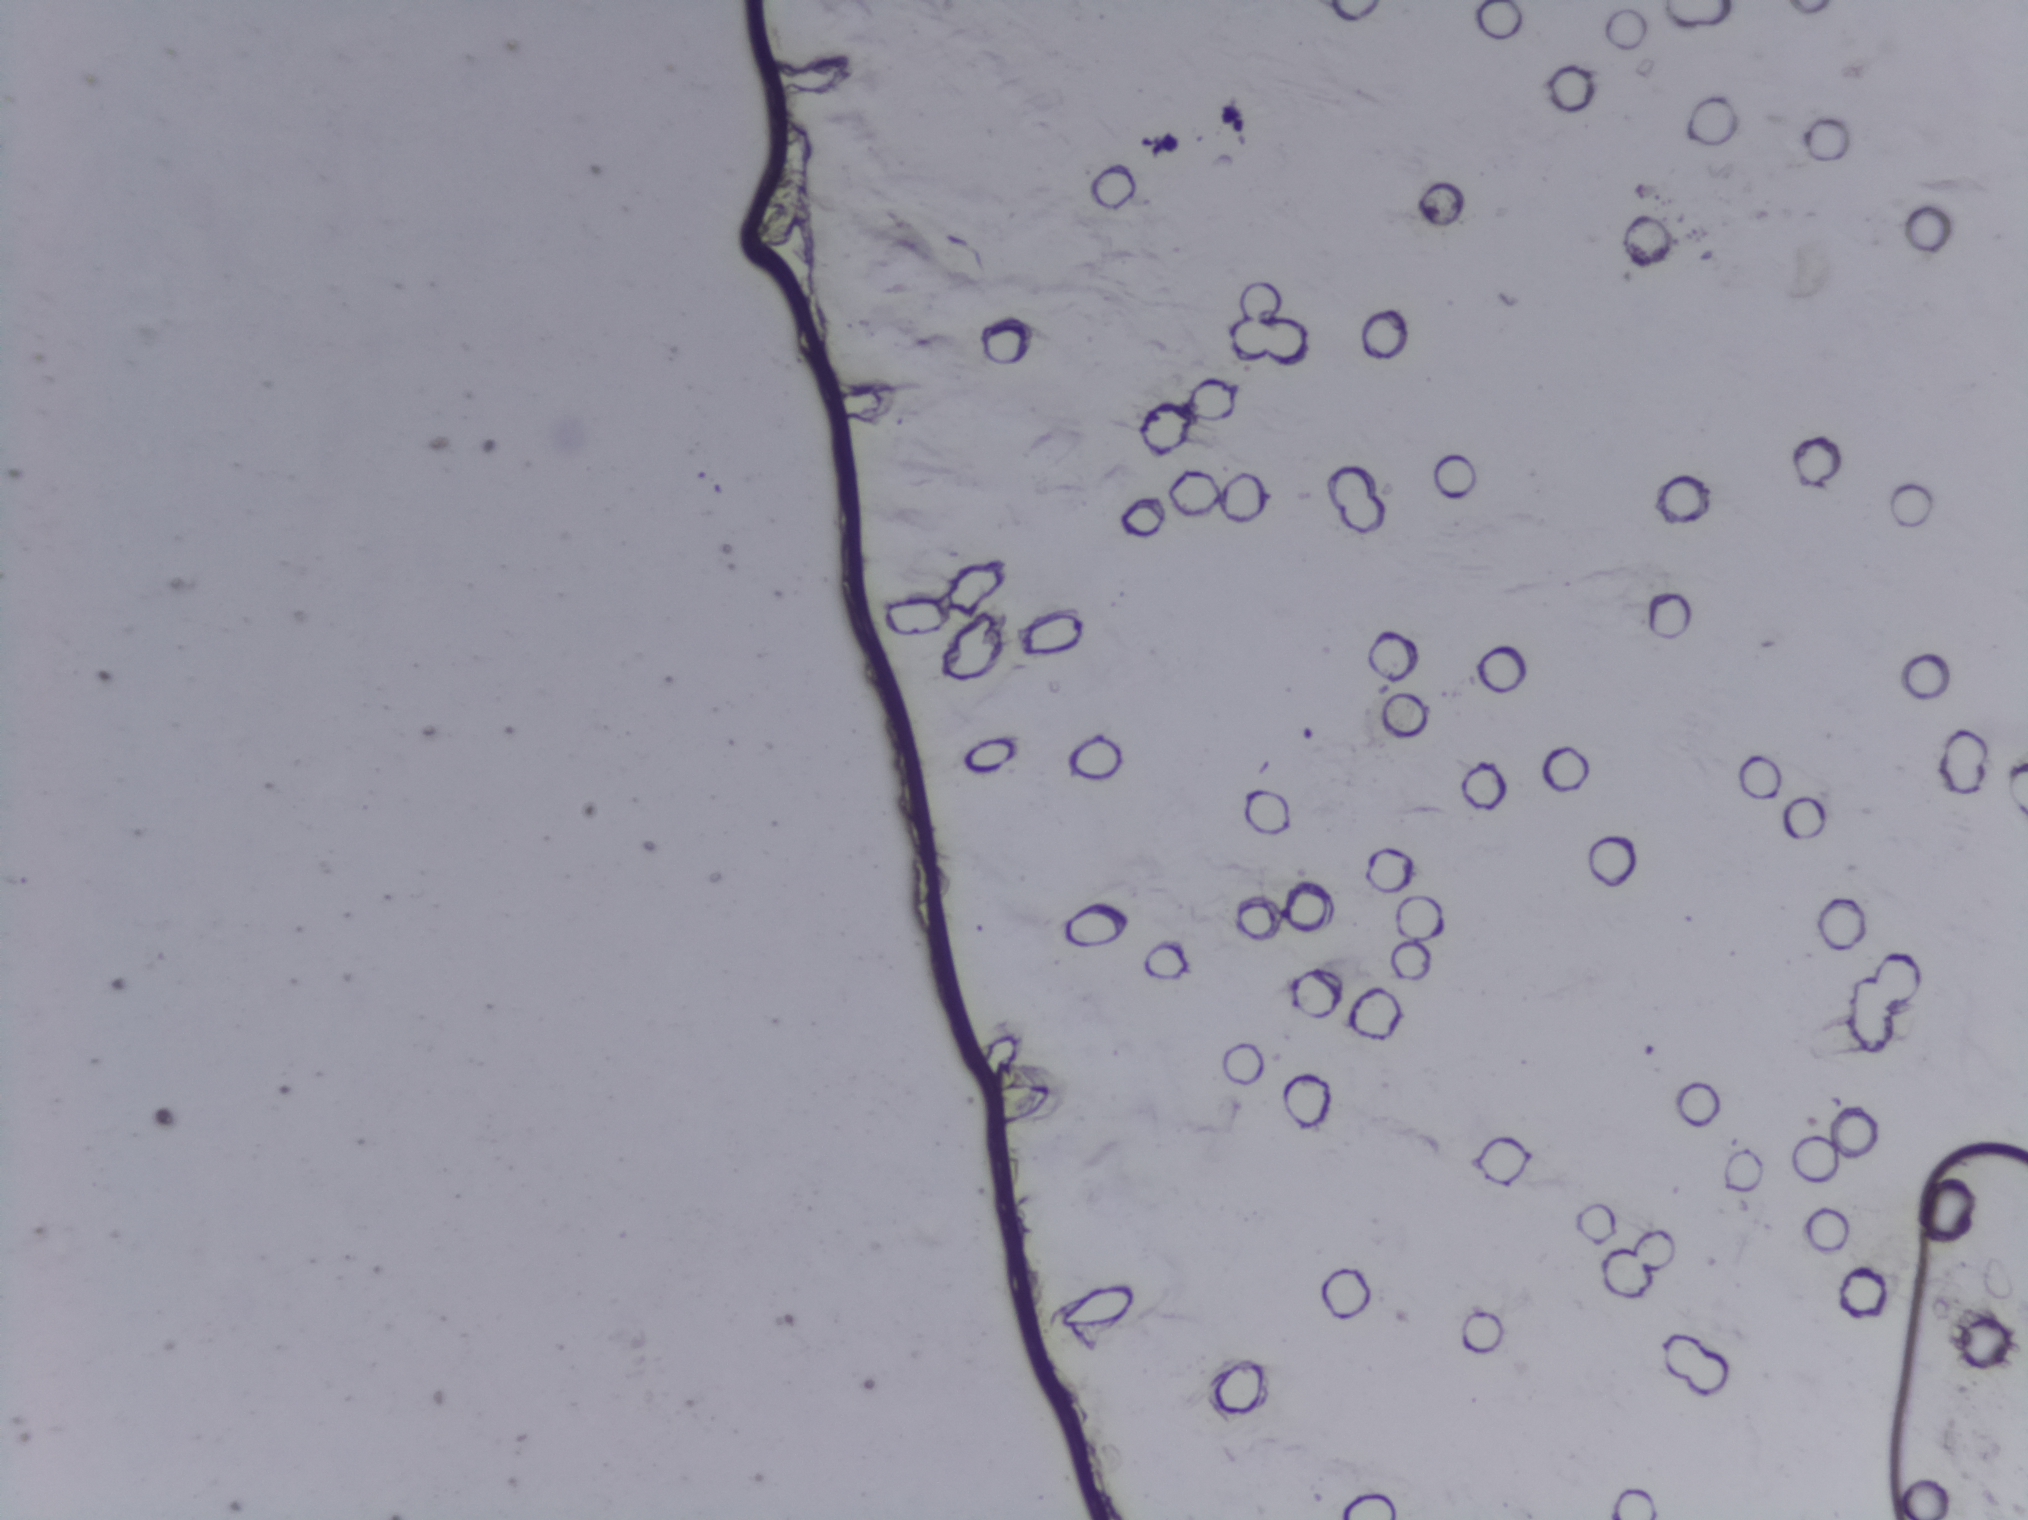
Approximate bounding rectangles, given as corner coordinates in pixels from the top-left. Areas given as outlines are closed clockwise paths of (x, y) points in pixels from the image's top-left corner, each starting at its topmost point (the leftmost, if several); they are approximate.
The expert annotation outlines no Schistosoma egg in this image.
Photograph from an automated digital microscope: urine filter membrane, 4× objective.